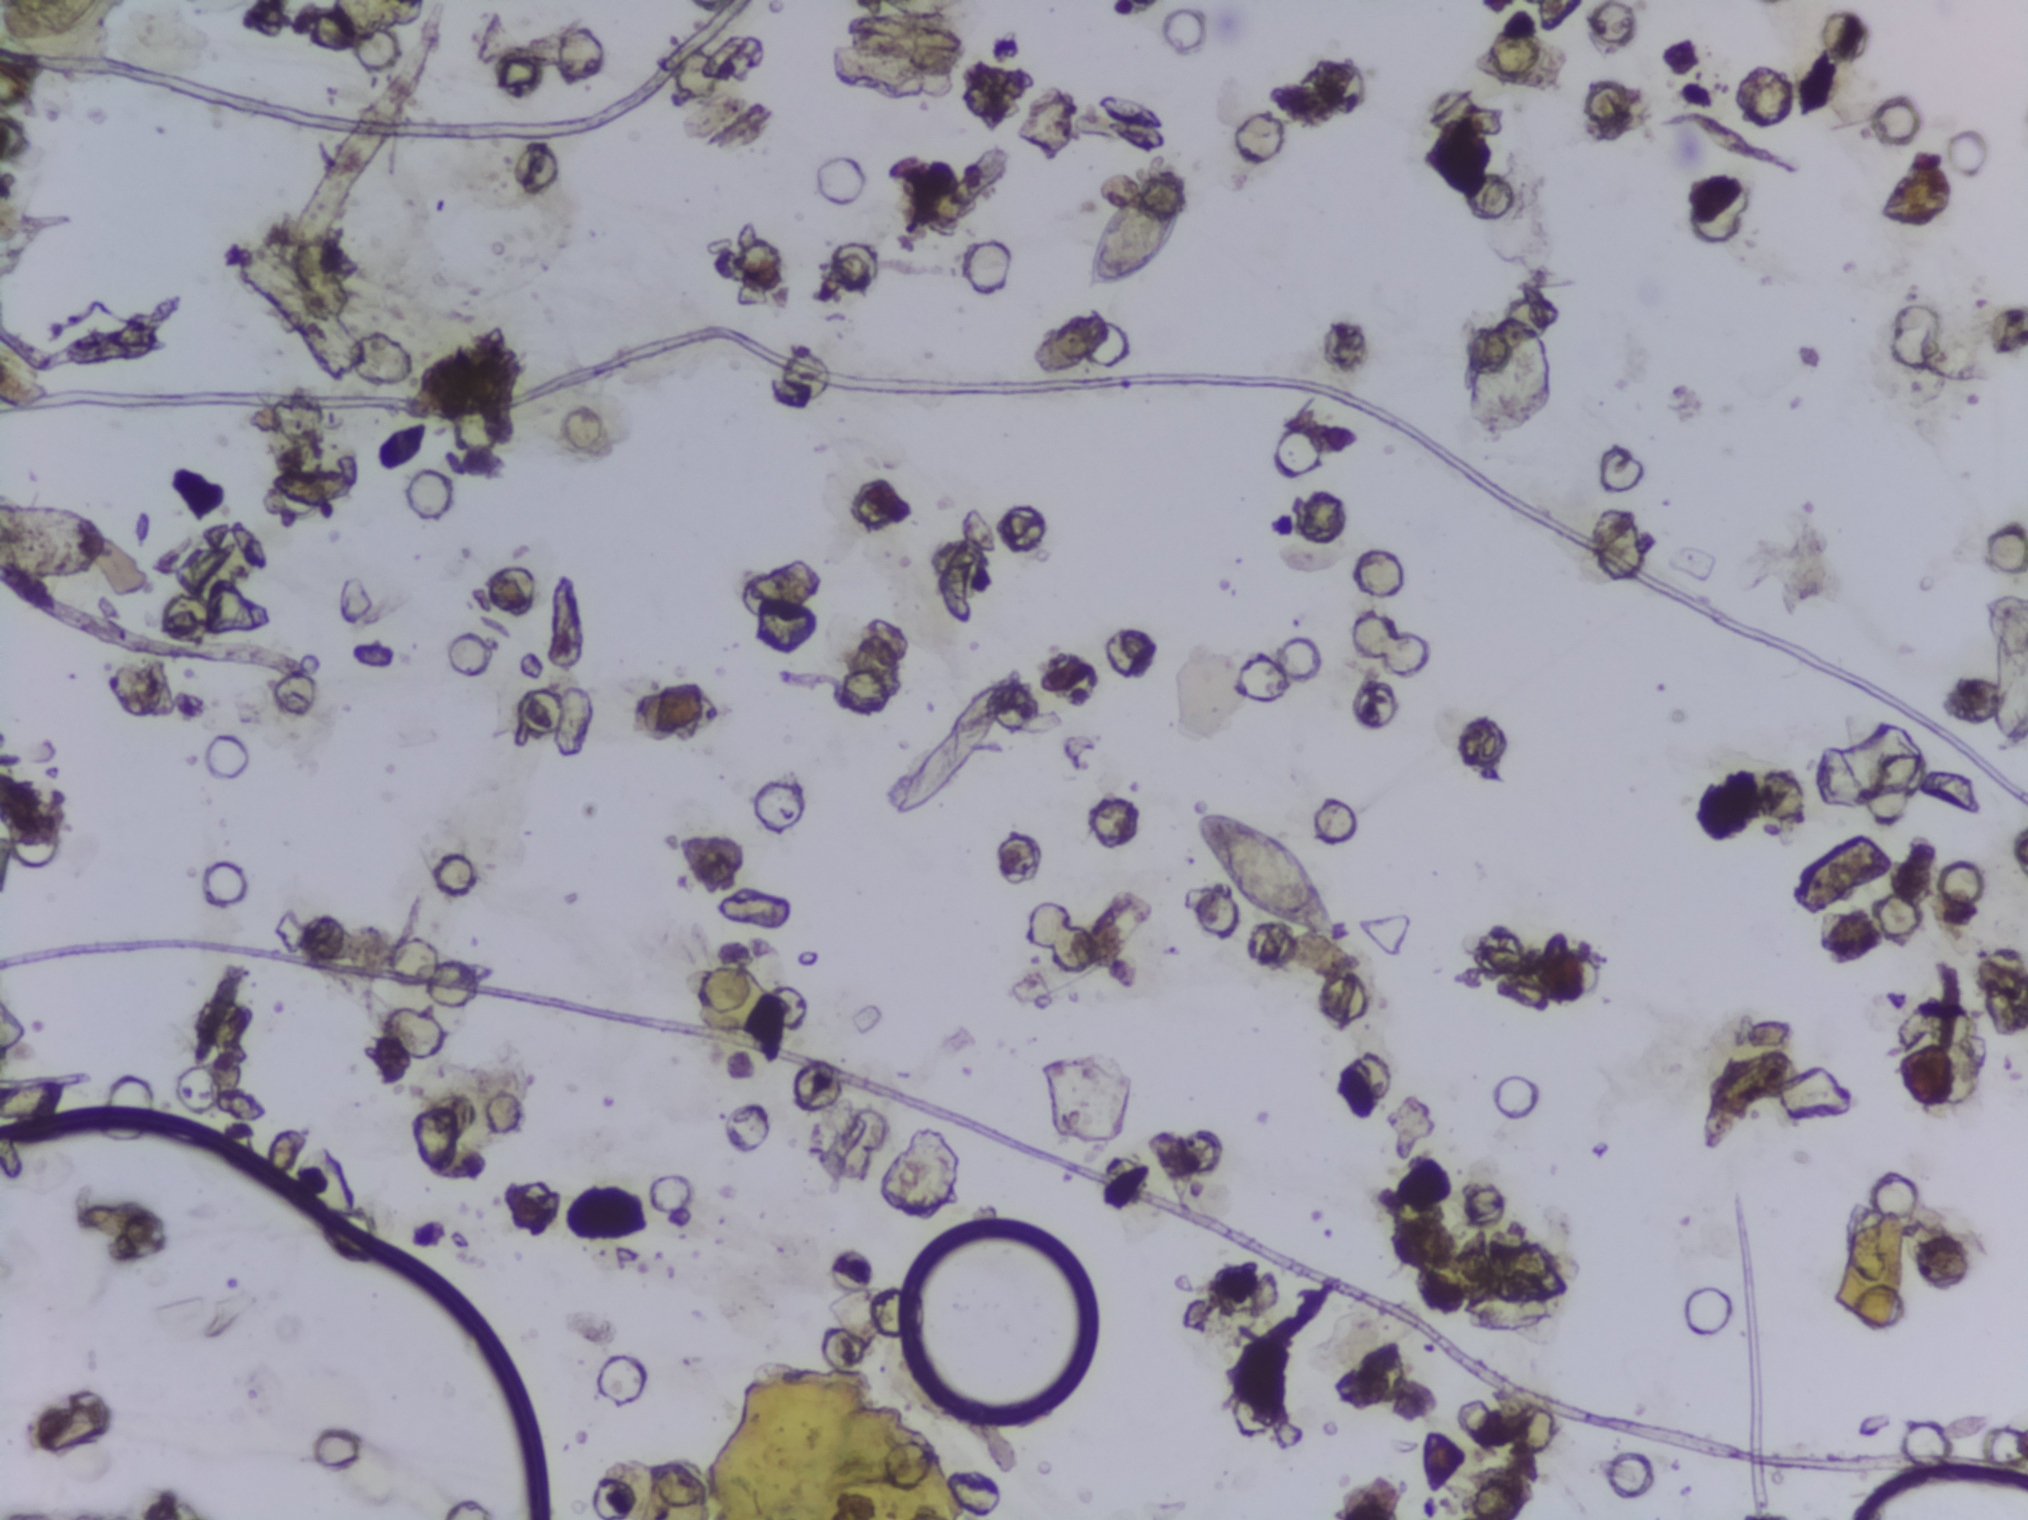
Urine filtration membrane under a 4× objective, photographed by an automated digital microscope.
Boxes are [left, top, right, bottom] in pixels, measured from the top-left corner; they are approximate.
Schistosoma eggs are outlined in the expert annotation at [1079, 147, 1212, 294] and [1199, 797, 1344, 947] (left to right). A single outlined area may contain several eggs.